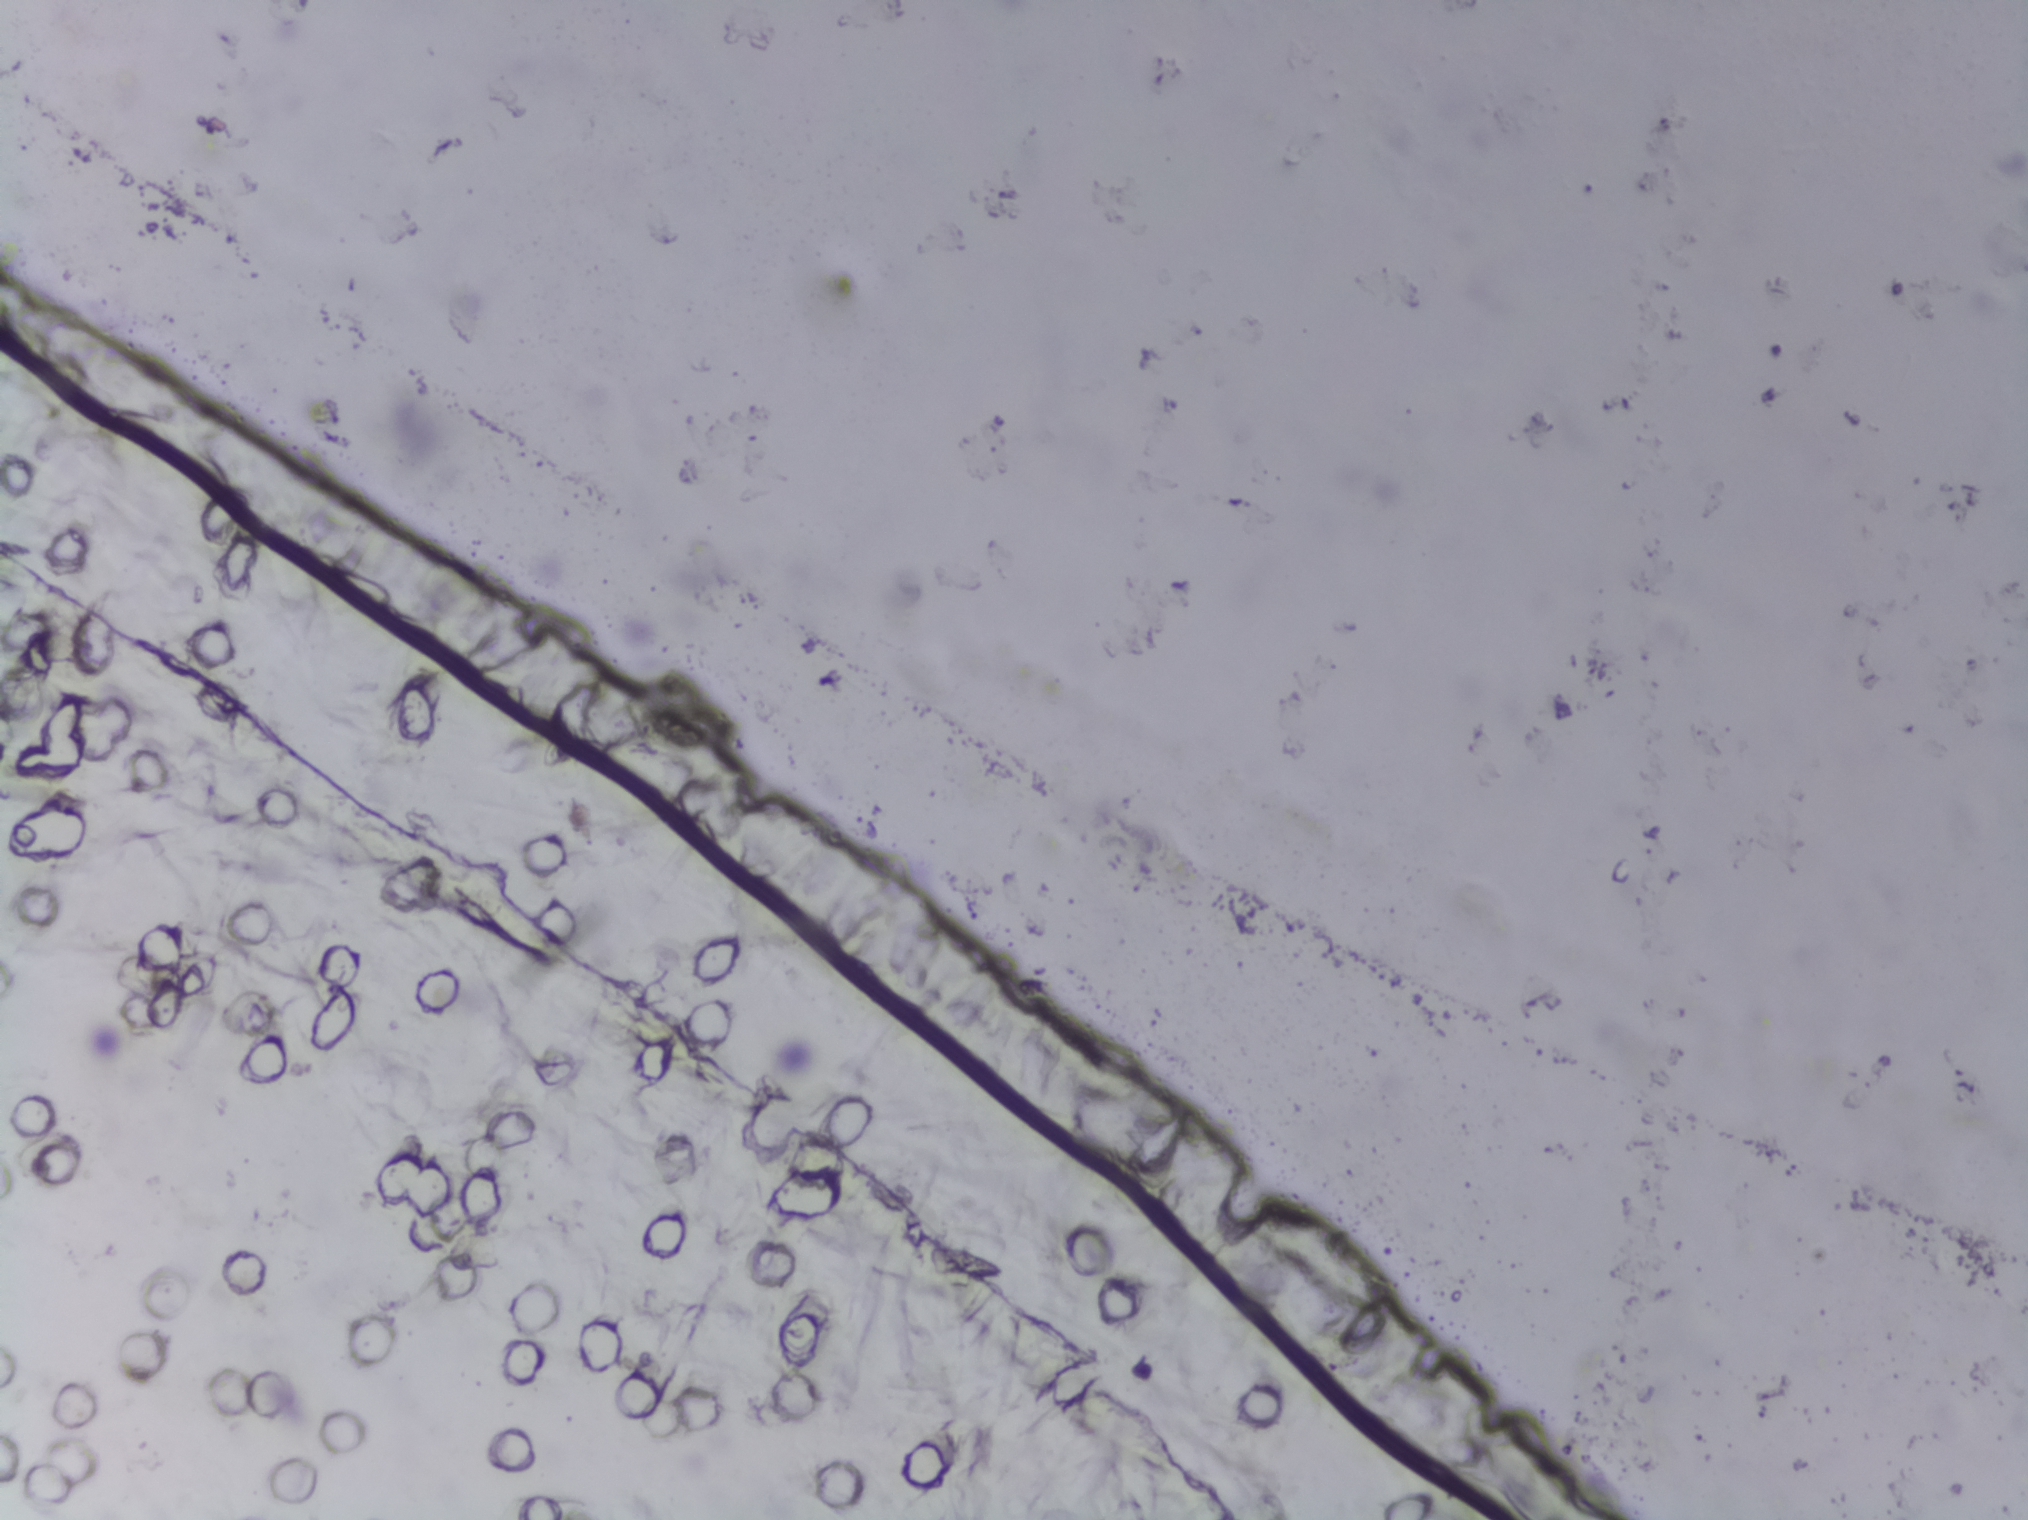
Microscope photograph (4× objective) of a membrane that a urine sample was filtered through. The image covers about 1.5 × 1.1 mm of the membrane.
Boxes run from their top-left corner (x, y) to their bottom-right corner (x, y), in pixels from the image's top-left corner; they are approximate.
No area of this image was outlined as a Schistosoma egg.